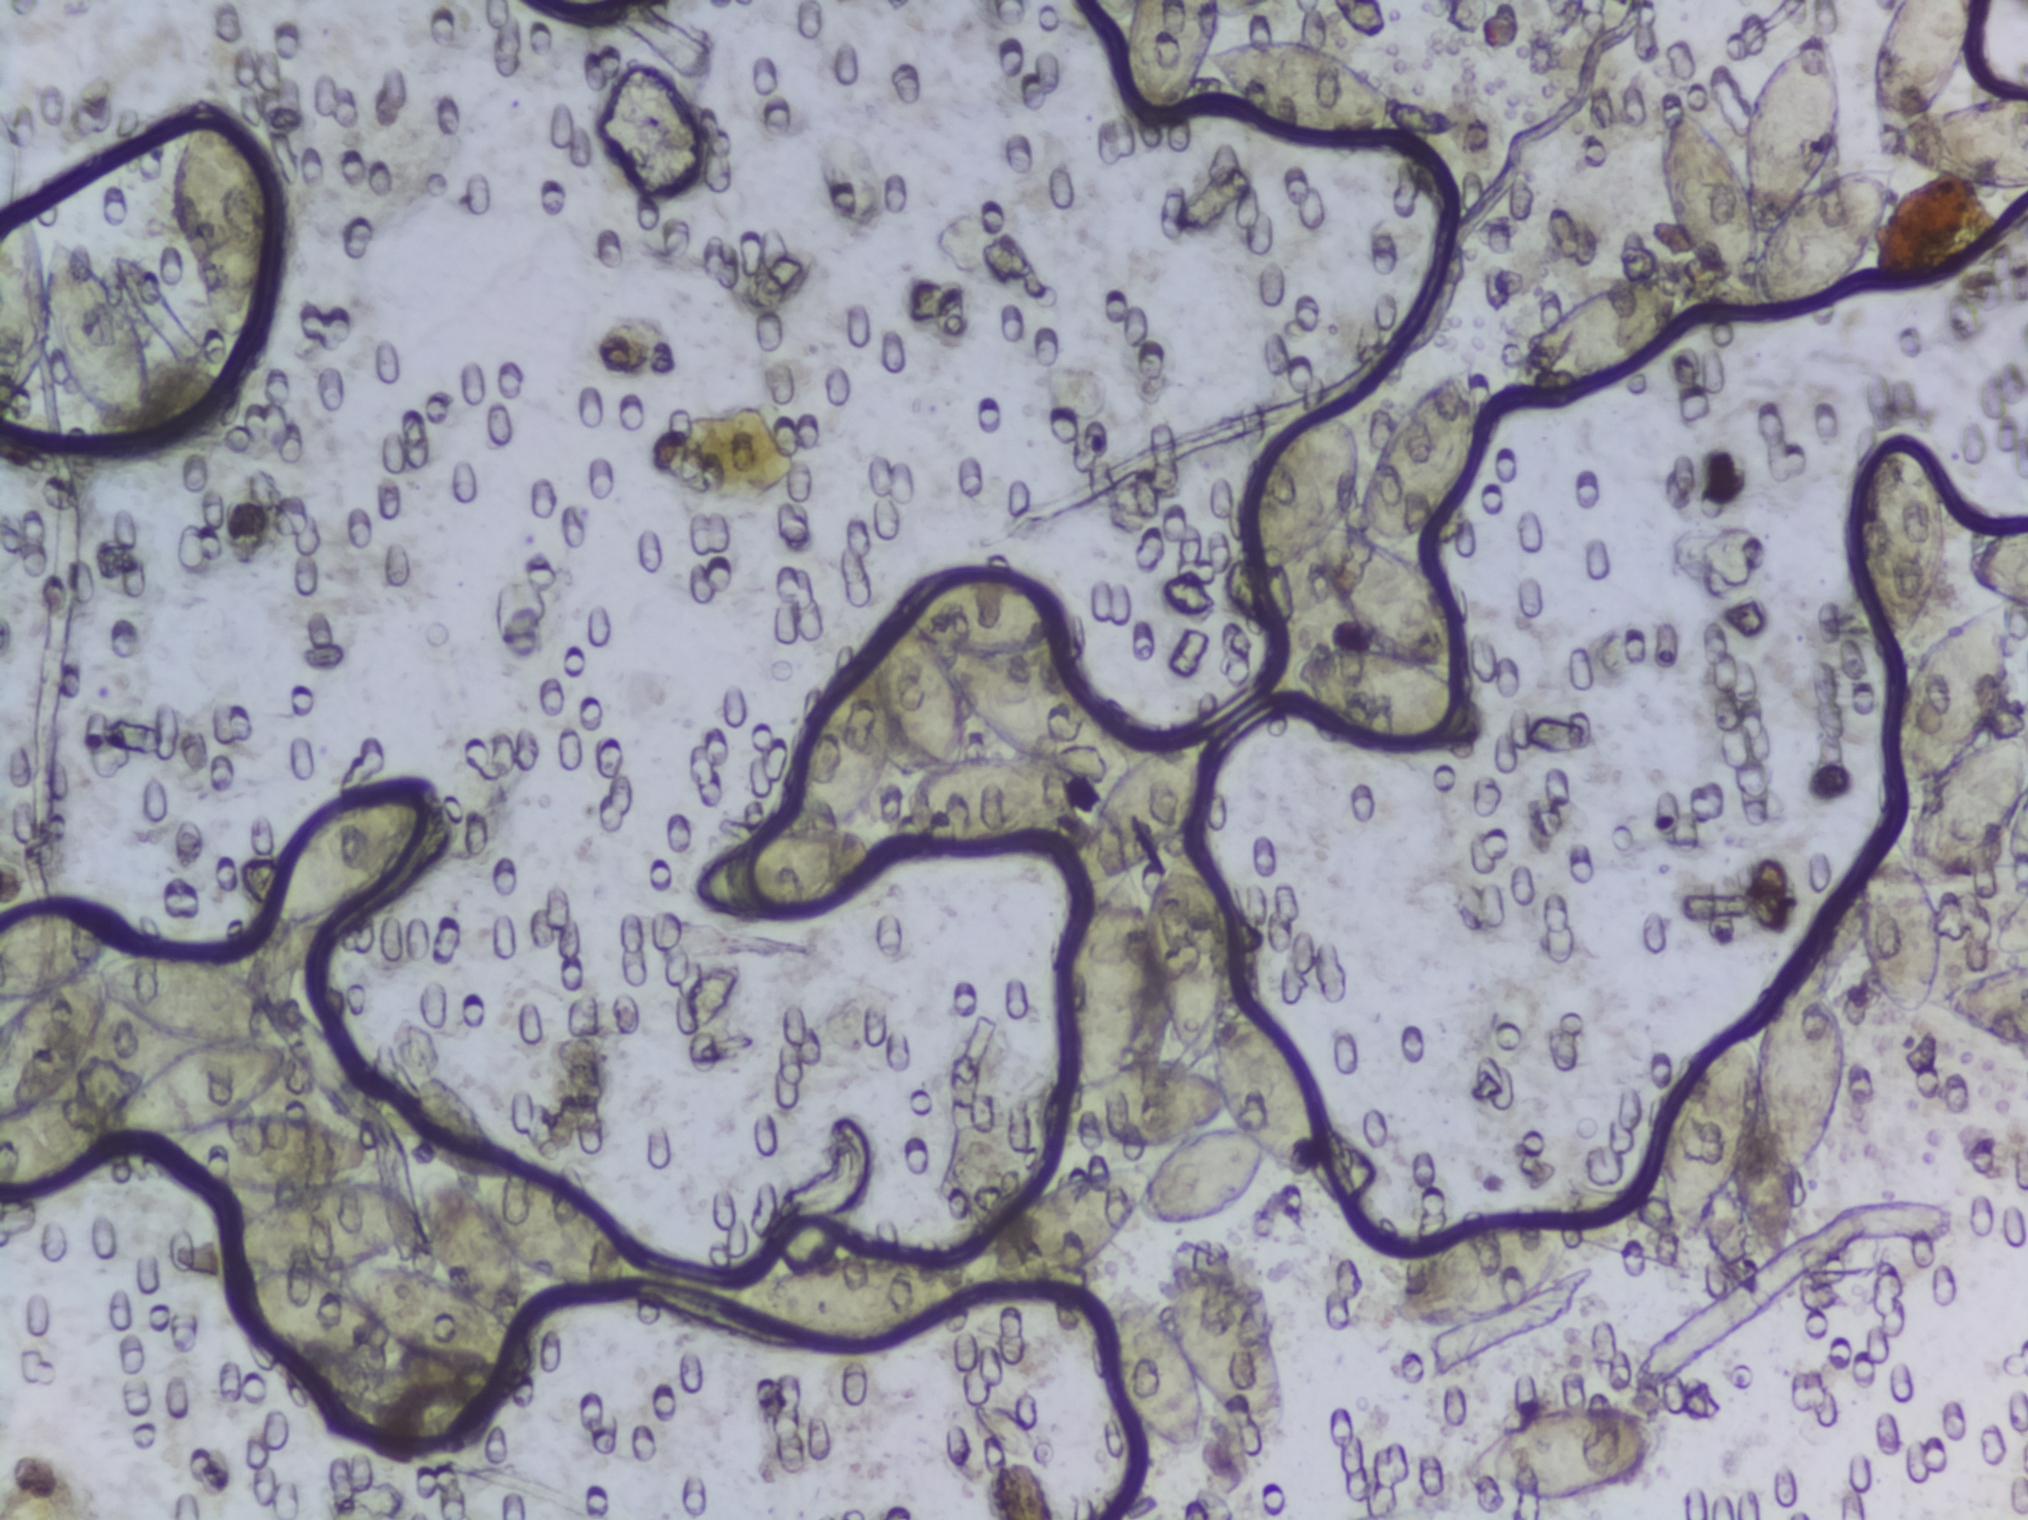
Photograph from an automated digital microscope: urine filter membrane, 4× objective.
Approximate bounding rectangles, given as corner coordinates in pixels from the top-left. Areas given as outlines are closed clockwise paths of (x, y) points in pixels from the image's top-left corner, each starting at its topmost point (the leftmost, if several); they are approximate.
Schistosoma egg areas, outlined: box (x1=0, y1=205, x2=152, y2=432) (reaching the left edge of the frame); outline (49, 900), (115, 908), (122, 930), (113, 953), (152, 947), (202, 958), (281, 997), (286, 1025), (265, 1039), (285, 1047), (288, 1066), (270, 1095), (249, 1111), (284, 1112), (358, 1138), (382, 1159), (382, 1169), (359, 1186), (415, 1194), (421, 1161), (453, 1174), (453, 1148), (507, 1151), (560, 1175), (610, 1211), (637, 1268), (640, 1297), (632, 1303), (597, 1302), (529, 1274), (526, 1331), (538, 1347), (539, 1374), (518, 1384), (463, 1377), (391, 1338), (390, 1361), (382, 1368), (312, 1363), (258, 1335), (241, 1318), (229, 1286), (229, 1275), (239, 1268), (216, 1246), (221, 1225), (274, 1191), (188, 1182), (158, 1164), (157, 1154), (169, 1141), (136, 1139), (116, 1127), (83, 1178), (42, 1194), (0, 1195), (0, 1017), (17, 999), (0, 1003), (0, 920), (29, 902) (eggs clustered together; reaching the left edge of the frame); box (x1=166, y1=90, x2=280, y2=345); box (x1=266, y1=775, x2=436, y2=931); outline (987, 568), (1041, 583), (1076, 619), (1074, 636), (1063, 646), (1017, 655), (1052, 702), (1070, 748), (1064, 762), (1088, 778), (1078, 814), (1066, 828), (1047, 842), (990, 860), (949, 861), (920, 852), (898, 823), (901, 797), (920, 772), (893, 748), (885, 781), (846, 826), (874, 837), (885, 855), (882, 873), (849, 908), (817, 921), (776, 923), (717, 912), (689, 899), (688, 876), (710, 851), (759, 828), (796, 823), (791, 773), (810, 703), (839, 661), (864, 652), (873, 621), (892, 612), (903, 591), (939, 573) (eggs clustered together); box (x1=714, y1=1251, x2=972, y2=1350); outline (1195, 731), (1210, 739), (1212, 784), (1204, 813), (1185, 839), (1203, 848), (1231, 888), (1240, 938), (1238, 995), (1269, 1012), (1307, 1063), (1323, 1104), (1321, 1164), (1289, 1175), (1266, 1161), (1246, 1205), (1228, 1217), (1154, 1227), (1133, 1214), (1112, 1250), (1062, 1283), (991, 1285), (983, 1273), (985, 1247), (1020, 1195), (1119, 1161), (1149, 1165), (1163, 1147), (1072, 1137), (1045, 1128), (1039, 1110), (1050, 1091), (1077, 1081), (1064, 1045), (1054, 961), (1095, 892), (1076, 888), (1071, 858), (1078, 835), (1121, 764) (eggs clustered together); box (x1=1099, y1=1234, x2=1291, y2=1457); box (x1=1118, y1=0, x2=1413, y2=140) (reaching the top edge of the frame); box (x1=1244, y1=363, x2=1496, y2=757) (eggs clustered together); box (x1=1387, y1=1220, x2=1577, y2=1330); box (x1=1462, y1=1400, x2=1662, y2=1504); box (x1=1509, y1=270, x2=1697, y2=400); box (x1=1655, y1=961, x2=1848, y2=1273); outline (1895, 0), (1980, 0), (1964, 66), (1937, 110), (2027, 89), (2027, 185), (1988, 185), (1900, 163), (1889, 213), (1868, 259), (1821, 307), (1793, 321), (1765, 318), (1747, 289), (1731, 290), (1700, 265), (1669, 220), (1658, 174), (1661, 118), (1672, 103), (1696, 110), (1741, 171), (1740, 121), (1753, 90), (1787, 43), (1822, 26), (1839, 67), (1841, 105), (1831, 155), (1817, 179), (1847, 166), (1891, 161), (1876, 143), (1868, 61) (eggs clustered together; reaching the top and right edges of the frame); box (x1=1846, y1=433, x2=1945, y2=661); box (x1=1856, y1=523, x2=2027, y2=1056) (eggs clustered together; reaching the right edge of the frame). About 23% of the image's pixels are marked (the marked pixels themselves, not the boxes and the outlines around them). A single outlined area may contain several eggs.